Urine filter membrane photographed through a 4× microscope objective. Field of view: about 1.5 mm wide and 1.1 mm high.
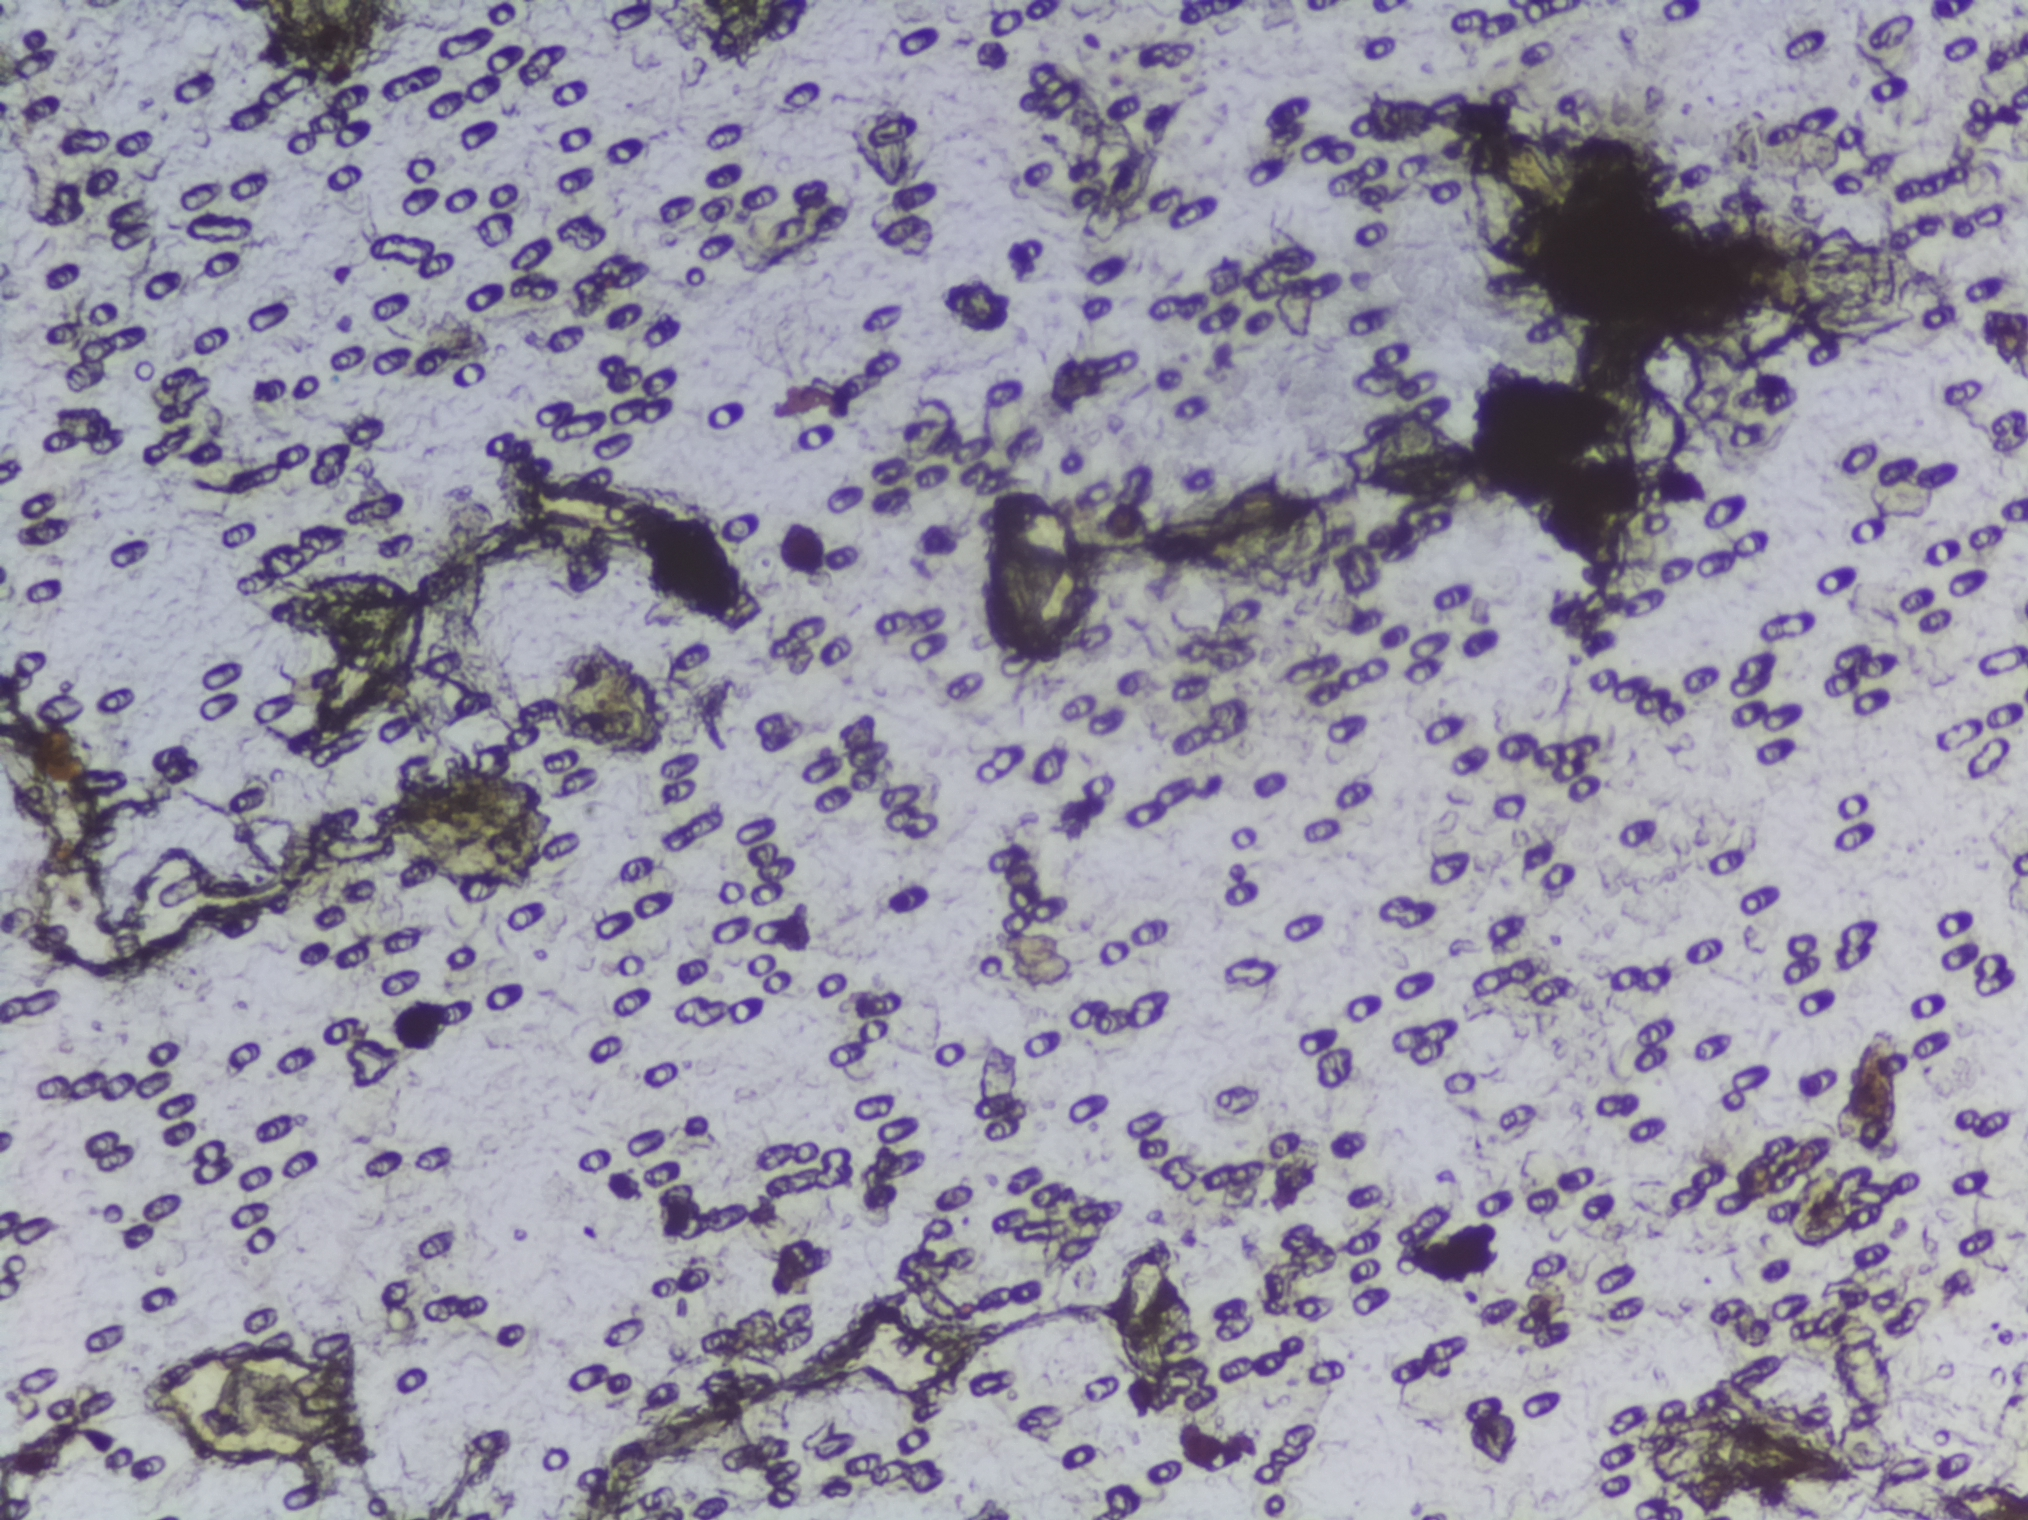
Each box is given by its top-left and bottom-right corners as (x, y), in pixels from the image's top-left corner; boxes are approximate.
Schistosoma eggs are outlined in the expert annotation at top-left (972, 467), bottom-right (1104, 681); top-left (1621, 1390), bottom-right (1860, 1509); top-left (1732, 221), bottom-right (1959, 357). About 2.2% of the image's pixels are marked (the marked pixels themselves, not the boxes around them). An outlined area can hold more than one egg.